Microscope photograph (4× objective) of a membrane that a urine sample was filtered through.
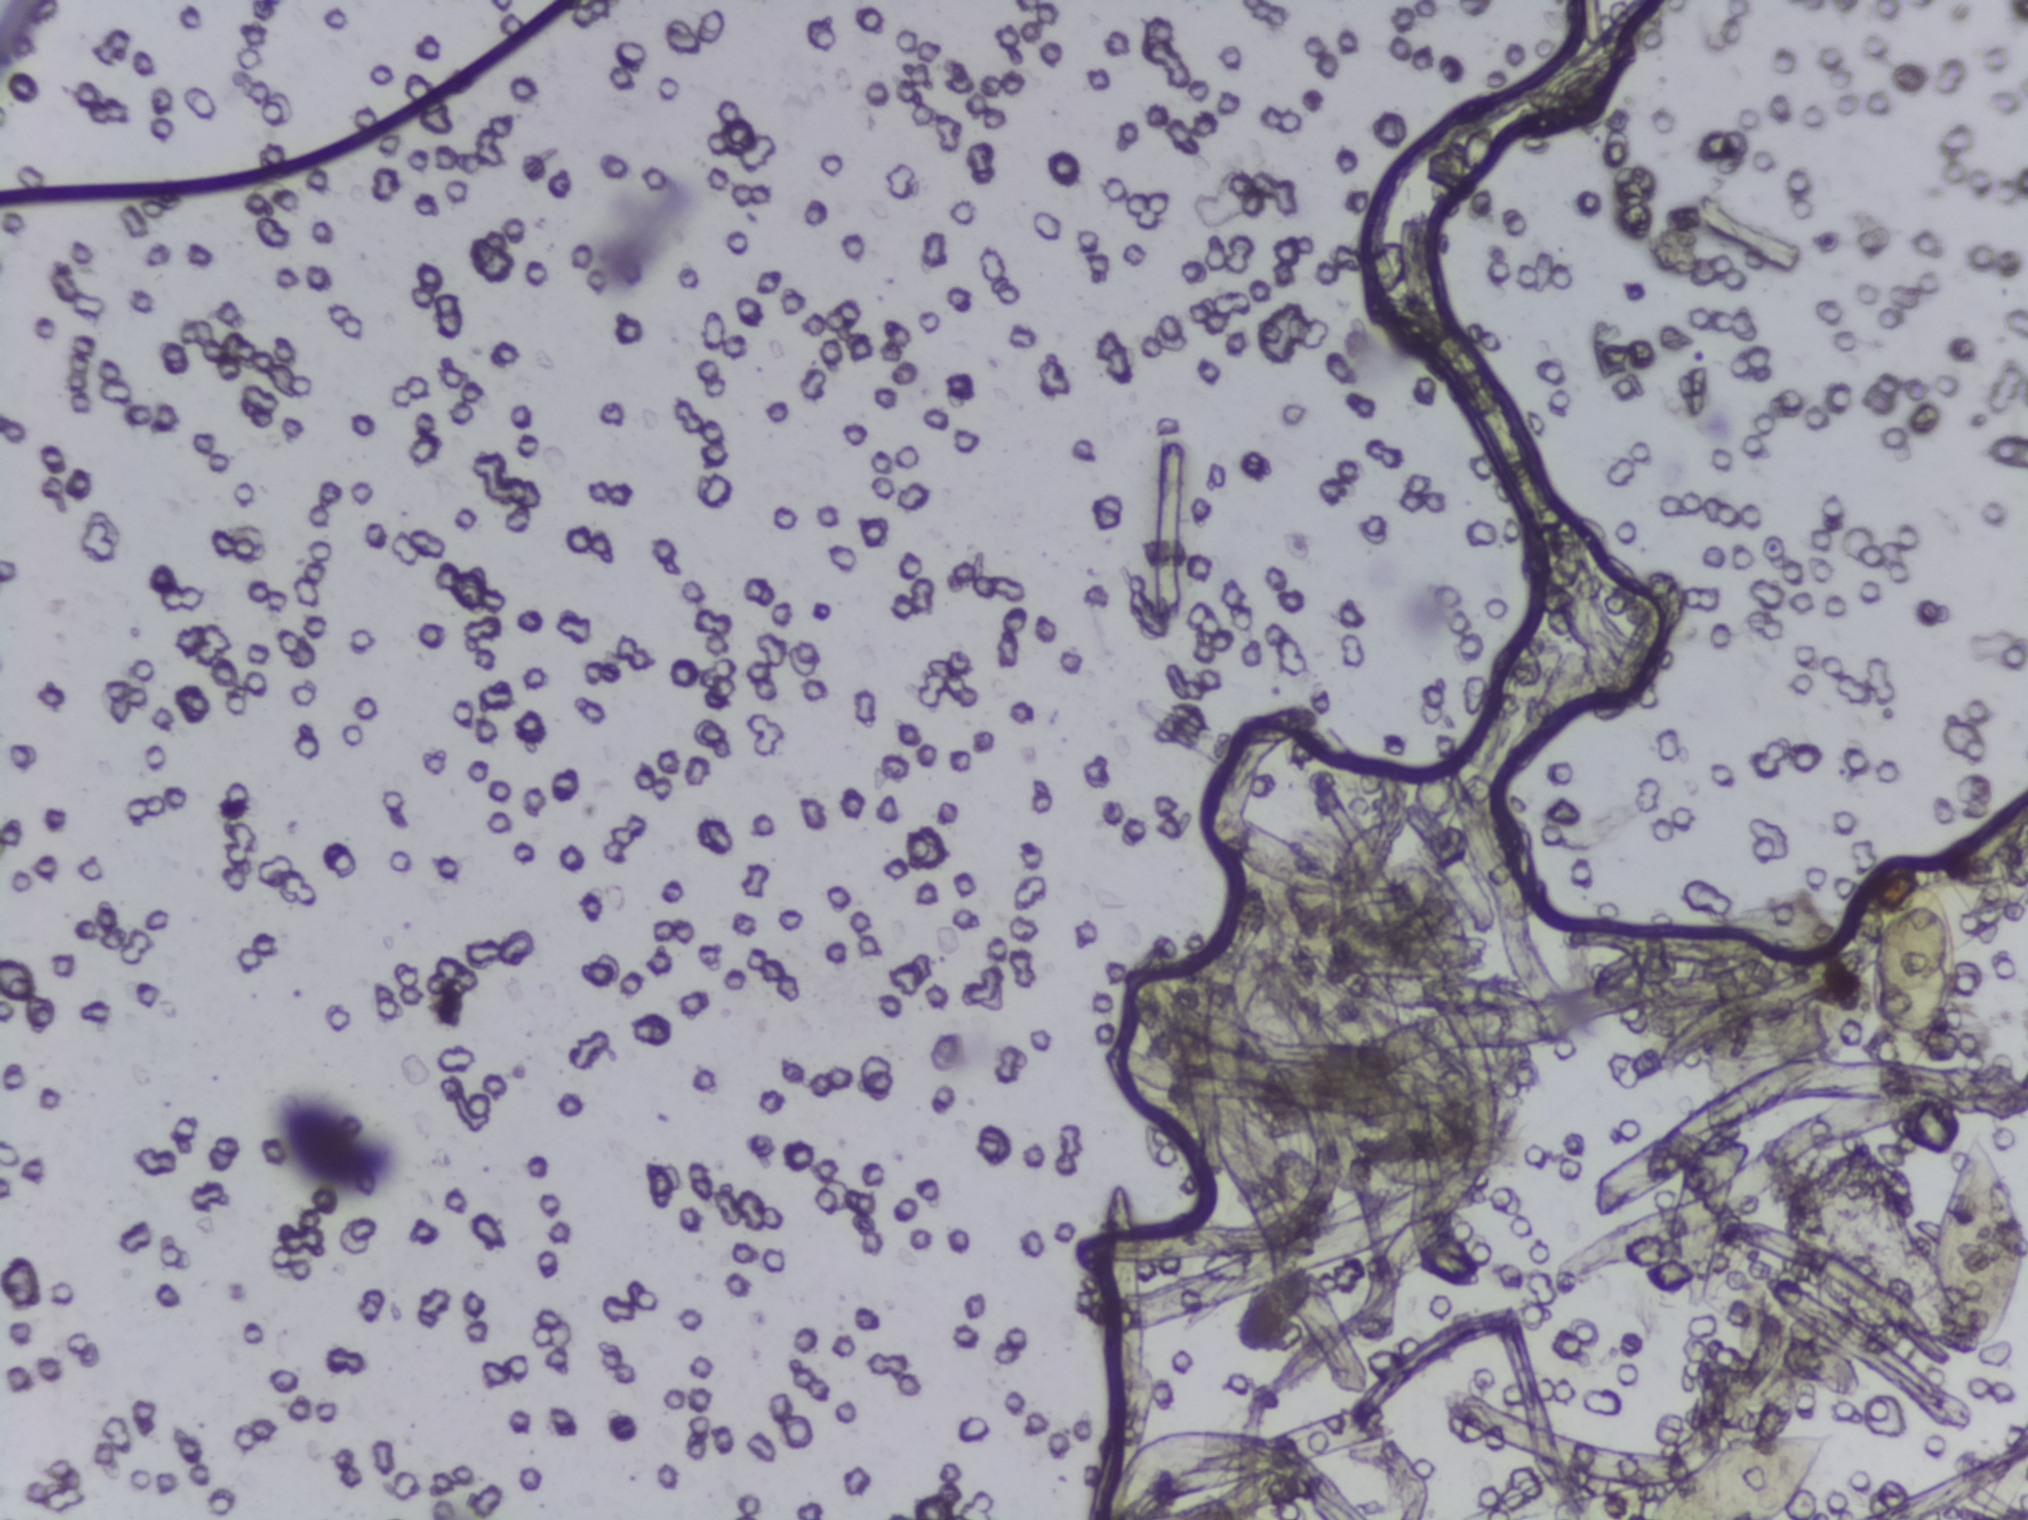
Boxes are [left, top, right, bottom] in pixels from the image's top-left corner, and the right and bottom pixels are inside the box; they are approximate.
{"schistosoma_egg_areas_xyxy_px": [[1643, 1428, 1835, 1519], [1871, 869, 1960, 1086], [1926, 1126, 2027, 1354]]} Area 1 reaches the bottom edge of the frame. Area 3 reaches the right edge of the frame.
An outlined area can hold more than one egg.